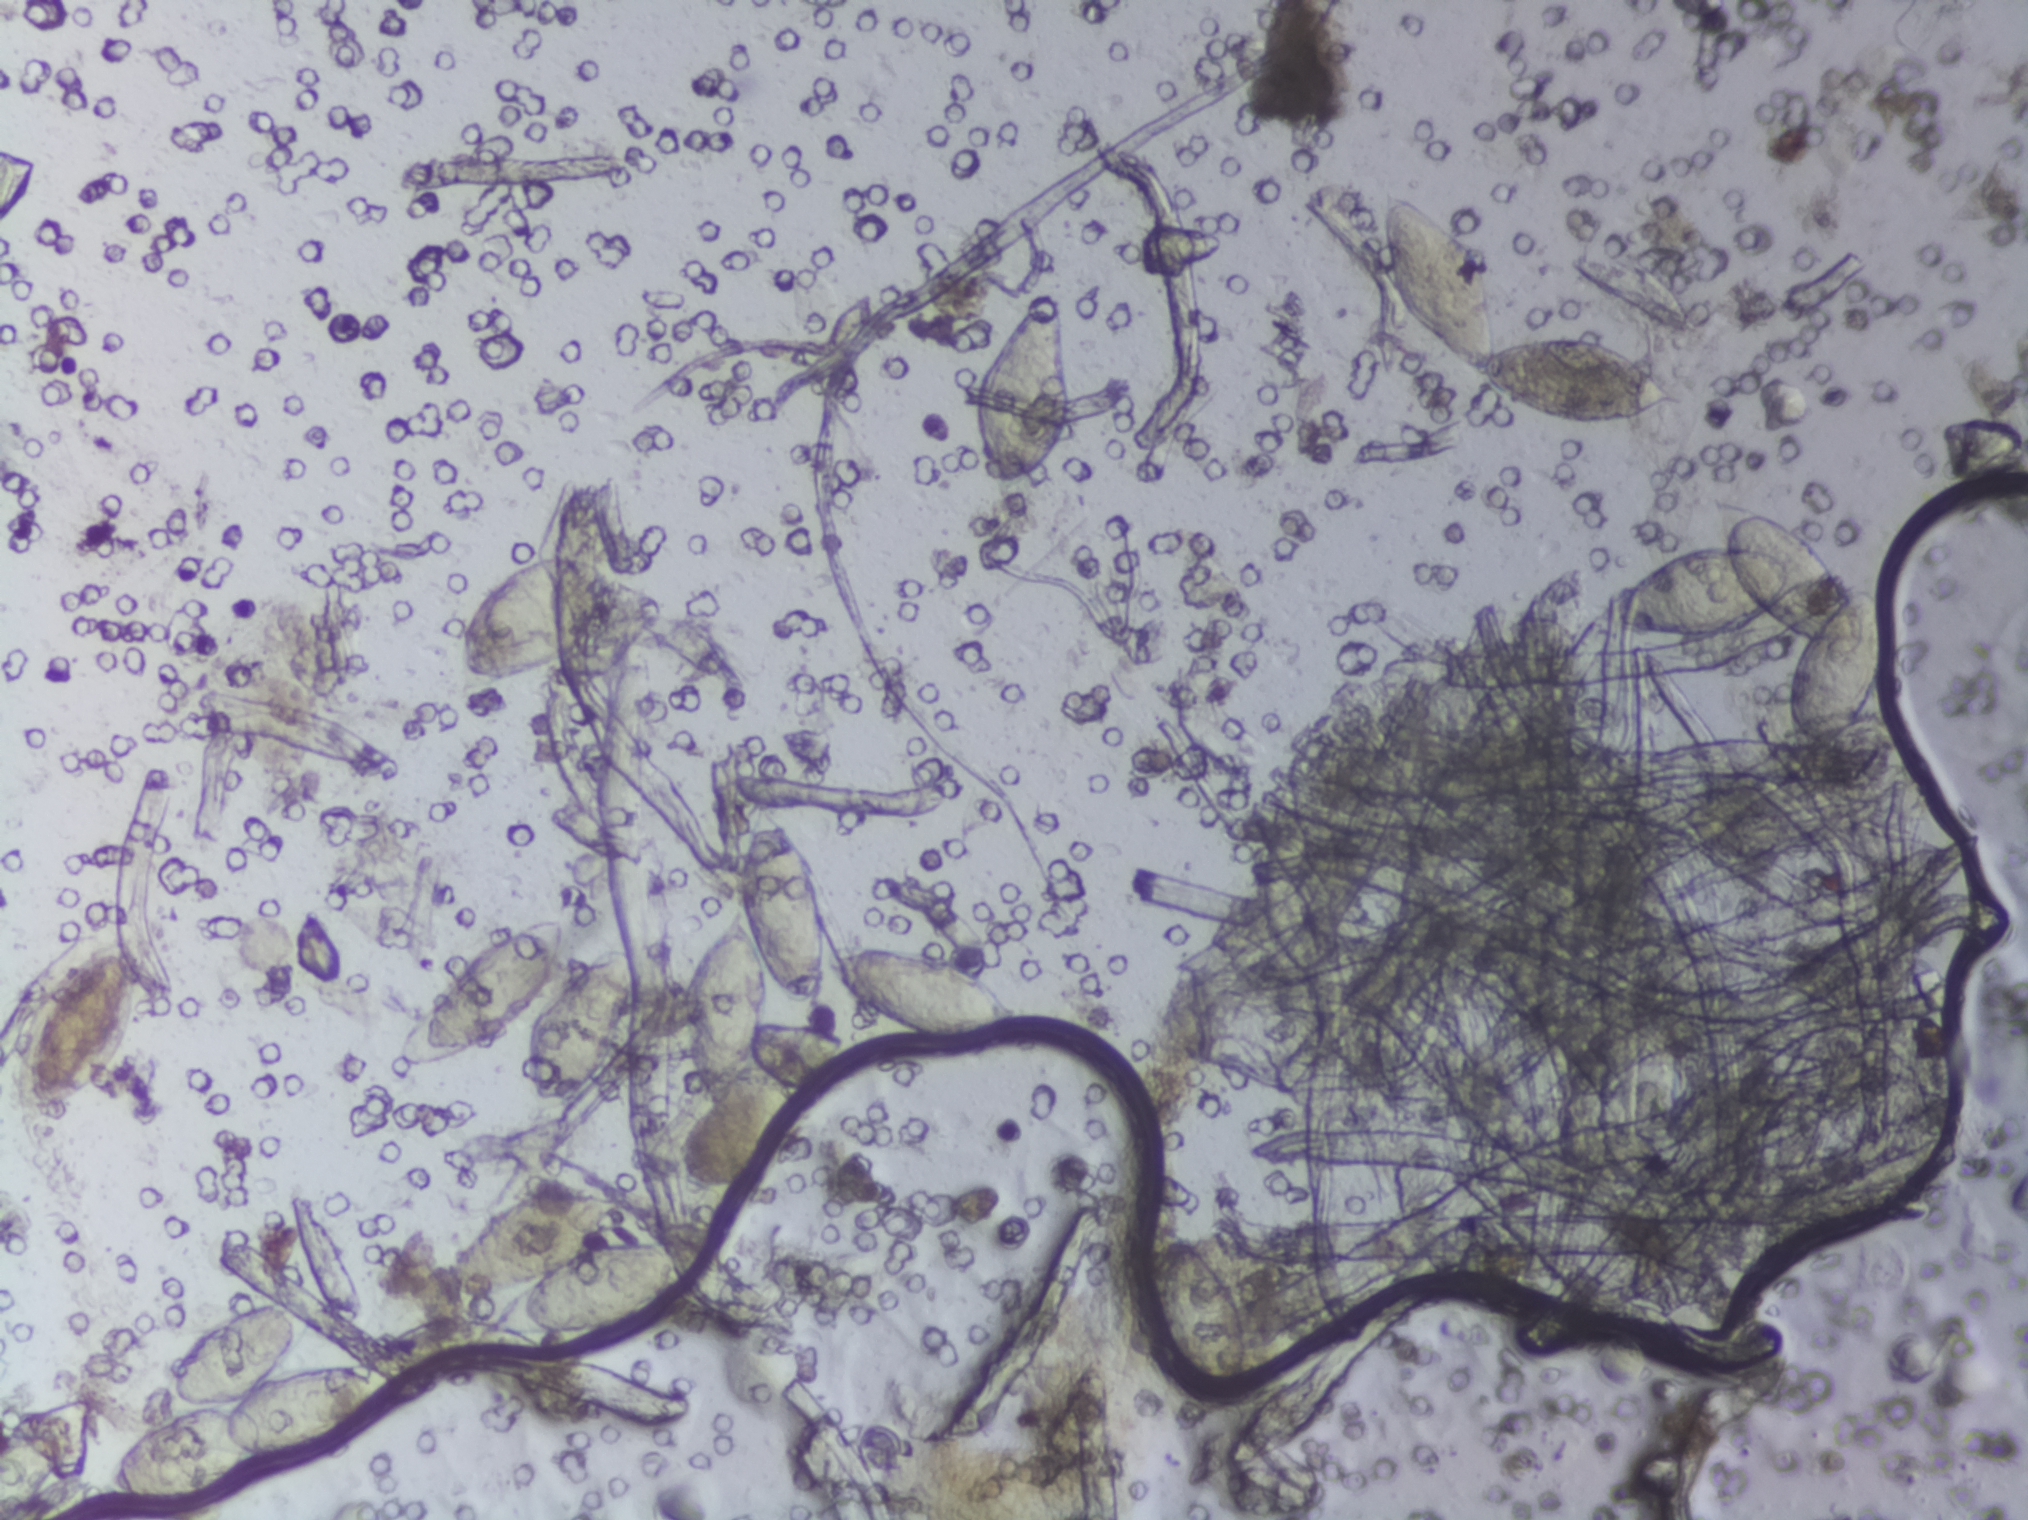
Urine filtration membrane under a 4× objective, photographed by an automated digital microscope. The image covers about 1.5 × 1.1 mm of the membrane.
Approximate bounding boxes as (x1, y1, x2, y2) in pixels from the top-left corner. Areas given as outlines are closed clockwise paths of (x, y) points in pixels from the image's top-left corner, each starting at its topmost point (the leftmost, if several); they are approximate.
Areas outlined as Schistosoma eggs: box (0, 1398, 103, 1503) (reaching the left edge of the frame); box (15, 936, 134, 1109); box (99, 1300, 390, 1496); box (407, 924, 574, 1057); box (441, 1194, 687, 1339); box (457, 557, 609, 689); box (528, 950, 635, 1099); box (681, 807, 827, 1108); box (835, 944, 1020, 1050); box (965, 291, 1075, 501); box (1149, 1231, 1243, 1395); outline (1390, 189), (1404, 189), (1471, 237), (1497, 299), (1500, 341), (1511, 334), (1596, 334), (1676, 383), (1685, 399), (1628, 425), (1567, 425), (1532, 417), (1469, 380), (1421, 330), (1417, 316), (1395, 304), (1383, 226); outline (1720, 499), (1793, 523), (1823, 551), (1841, 591), (1876, 576), (1885, 593), (1889, 648), (1881, 682), (1854, 735), (1827, 756), (1791, 761), (1786, 675), (1799, 641), (1763, 617), (1732, 632), (1690, 638), (1631, 638), (1591, 618), (1599, 599), (1624, 575), (1676, 549), (1720, 544). Marked pixels, not the boxes and the outlines around them: about 7.7% of the image. A single outlined area may contain several eggs.